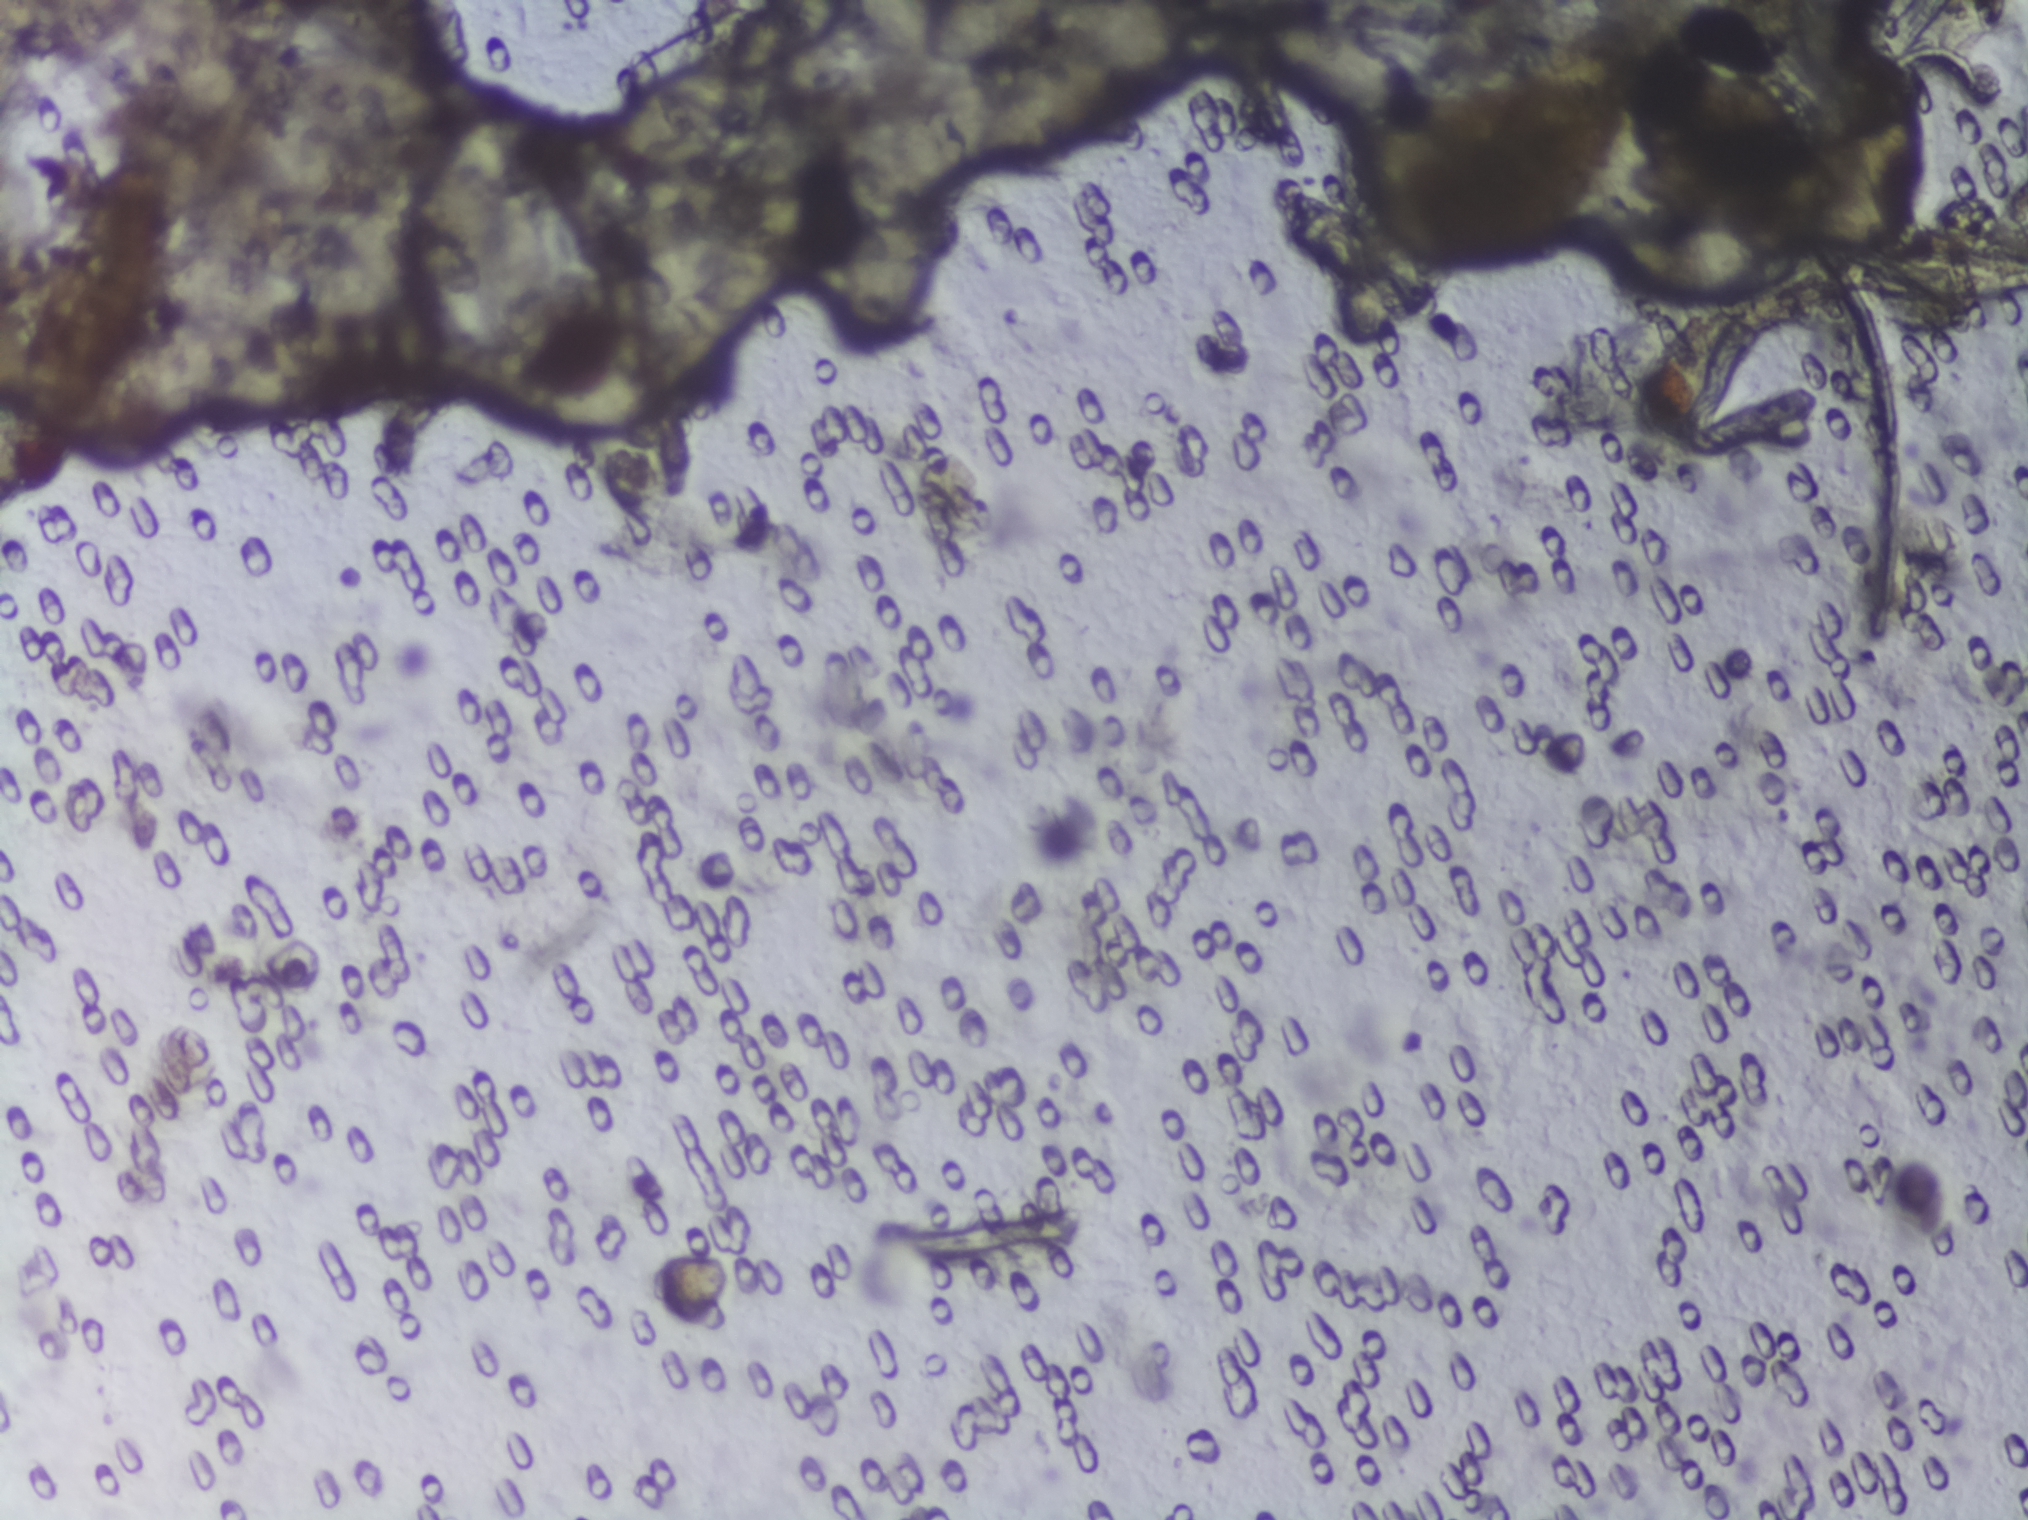
Urine filtration membrane under a 4× objective, photographed by an automated digital microscope.
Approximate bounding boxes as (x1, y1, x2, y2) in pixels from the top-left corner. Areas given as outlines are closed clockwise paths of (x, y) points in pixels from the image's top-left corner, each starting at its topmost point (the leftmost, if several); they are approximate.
The expert annotation outlines Schistosoma eggs in ten areas, left to right: box (62, 245, 355, 471); box (98, 324, 125, 347); box (265, 51, 442, 129); outline (499, 98), (513, 98), (525, 121), (521, 187), (539, 188), (553, 212), (563, 335), (604, 345), (669, 392), (675, 421), (657, 439), (566, 443), (499, 425), (467, 394), (460, 375), (460, 346), (474, 334), (460, 283), (426, 284), (409, 269), (402, 221), (420, 176), (460, 123); box (594, 64, 780, 171); box (694, 178, 808, 319); box (832, 190, 954, 353); box (914, 0, 1191, 158) (reaching the top edge of the frame); box (1232, 9, 1426, 135); box (1604, 217, 1798, 293). Marked pixels, not the boxes and the outline around them: about 6.3% of the image. Eggs that touch can end up inside the same outlined area. A marked egg may occasionally be S. mansoni rather than S. haematobium.